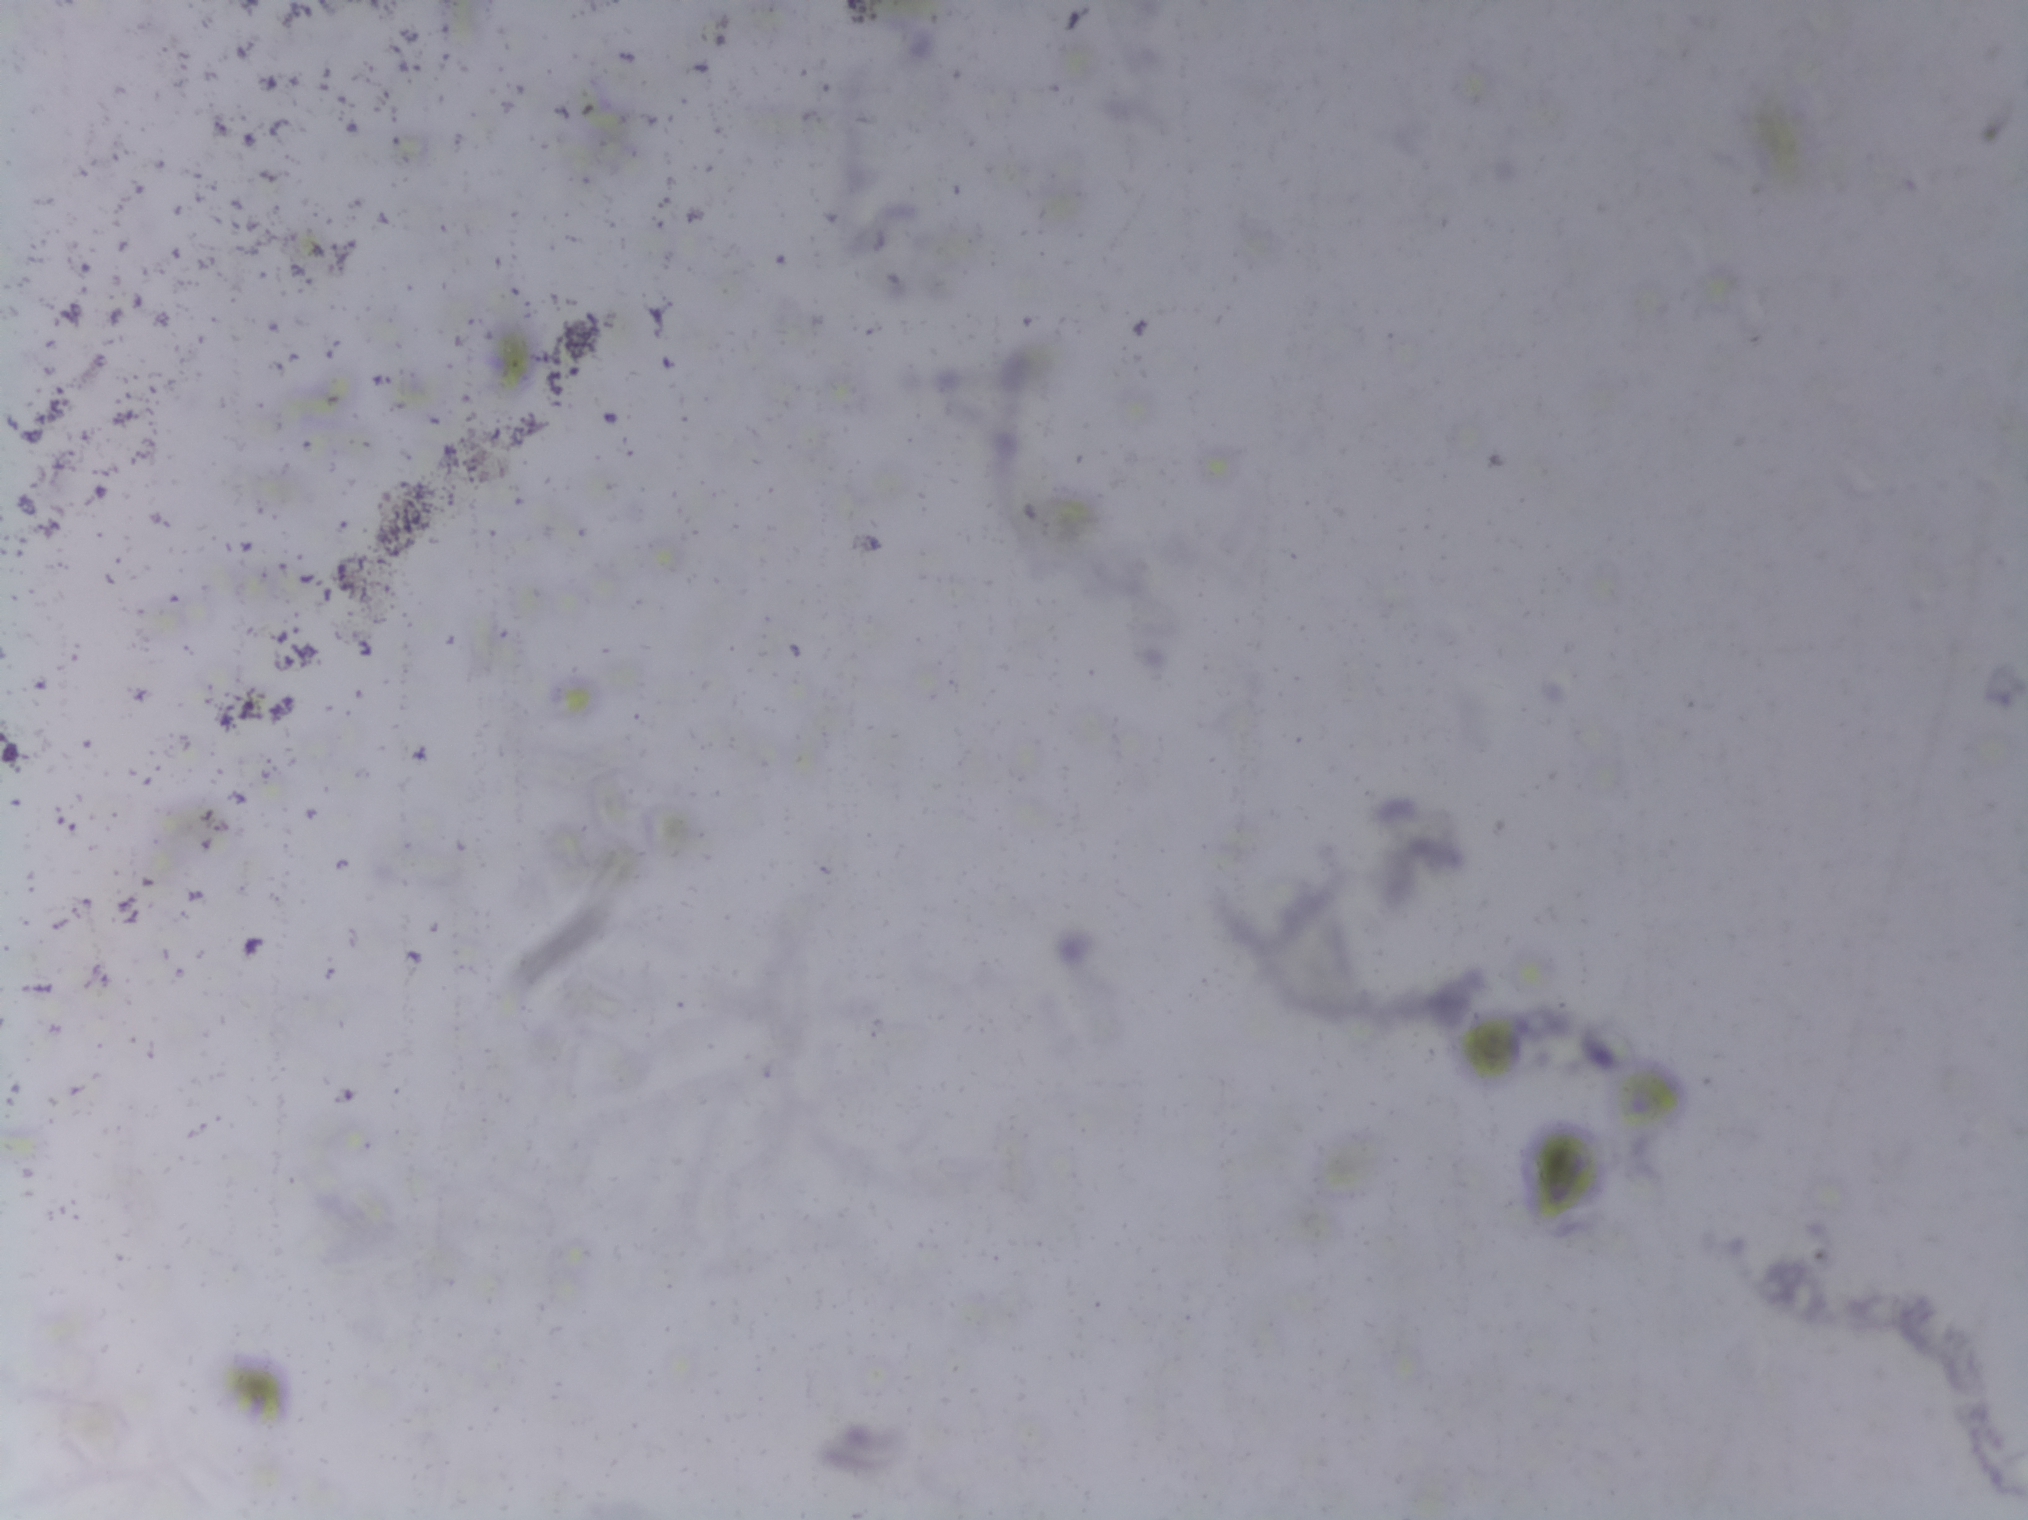
Urine filtration membrane under a 4× objective, photographed by an automated digital microscope.
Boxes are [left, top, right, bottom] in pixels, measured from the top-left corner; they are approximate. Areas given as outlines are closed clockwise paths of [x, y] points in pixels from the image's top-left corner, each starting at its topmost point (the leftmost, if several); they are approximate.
No Schistosoma egg is outlined in this image's expert annotation.